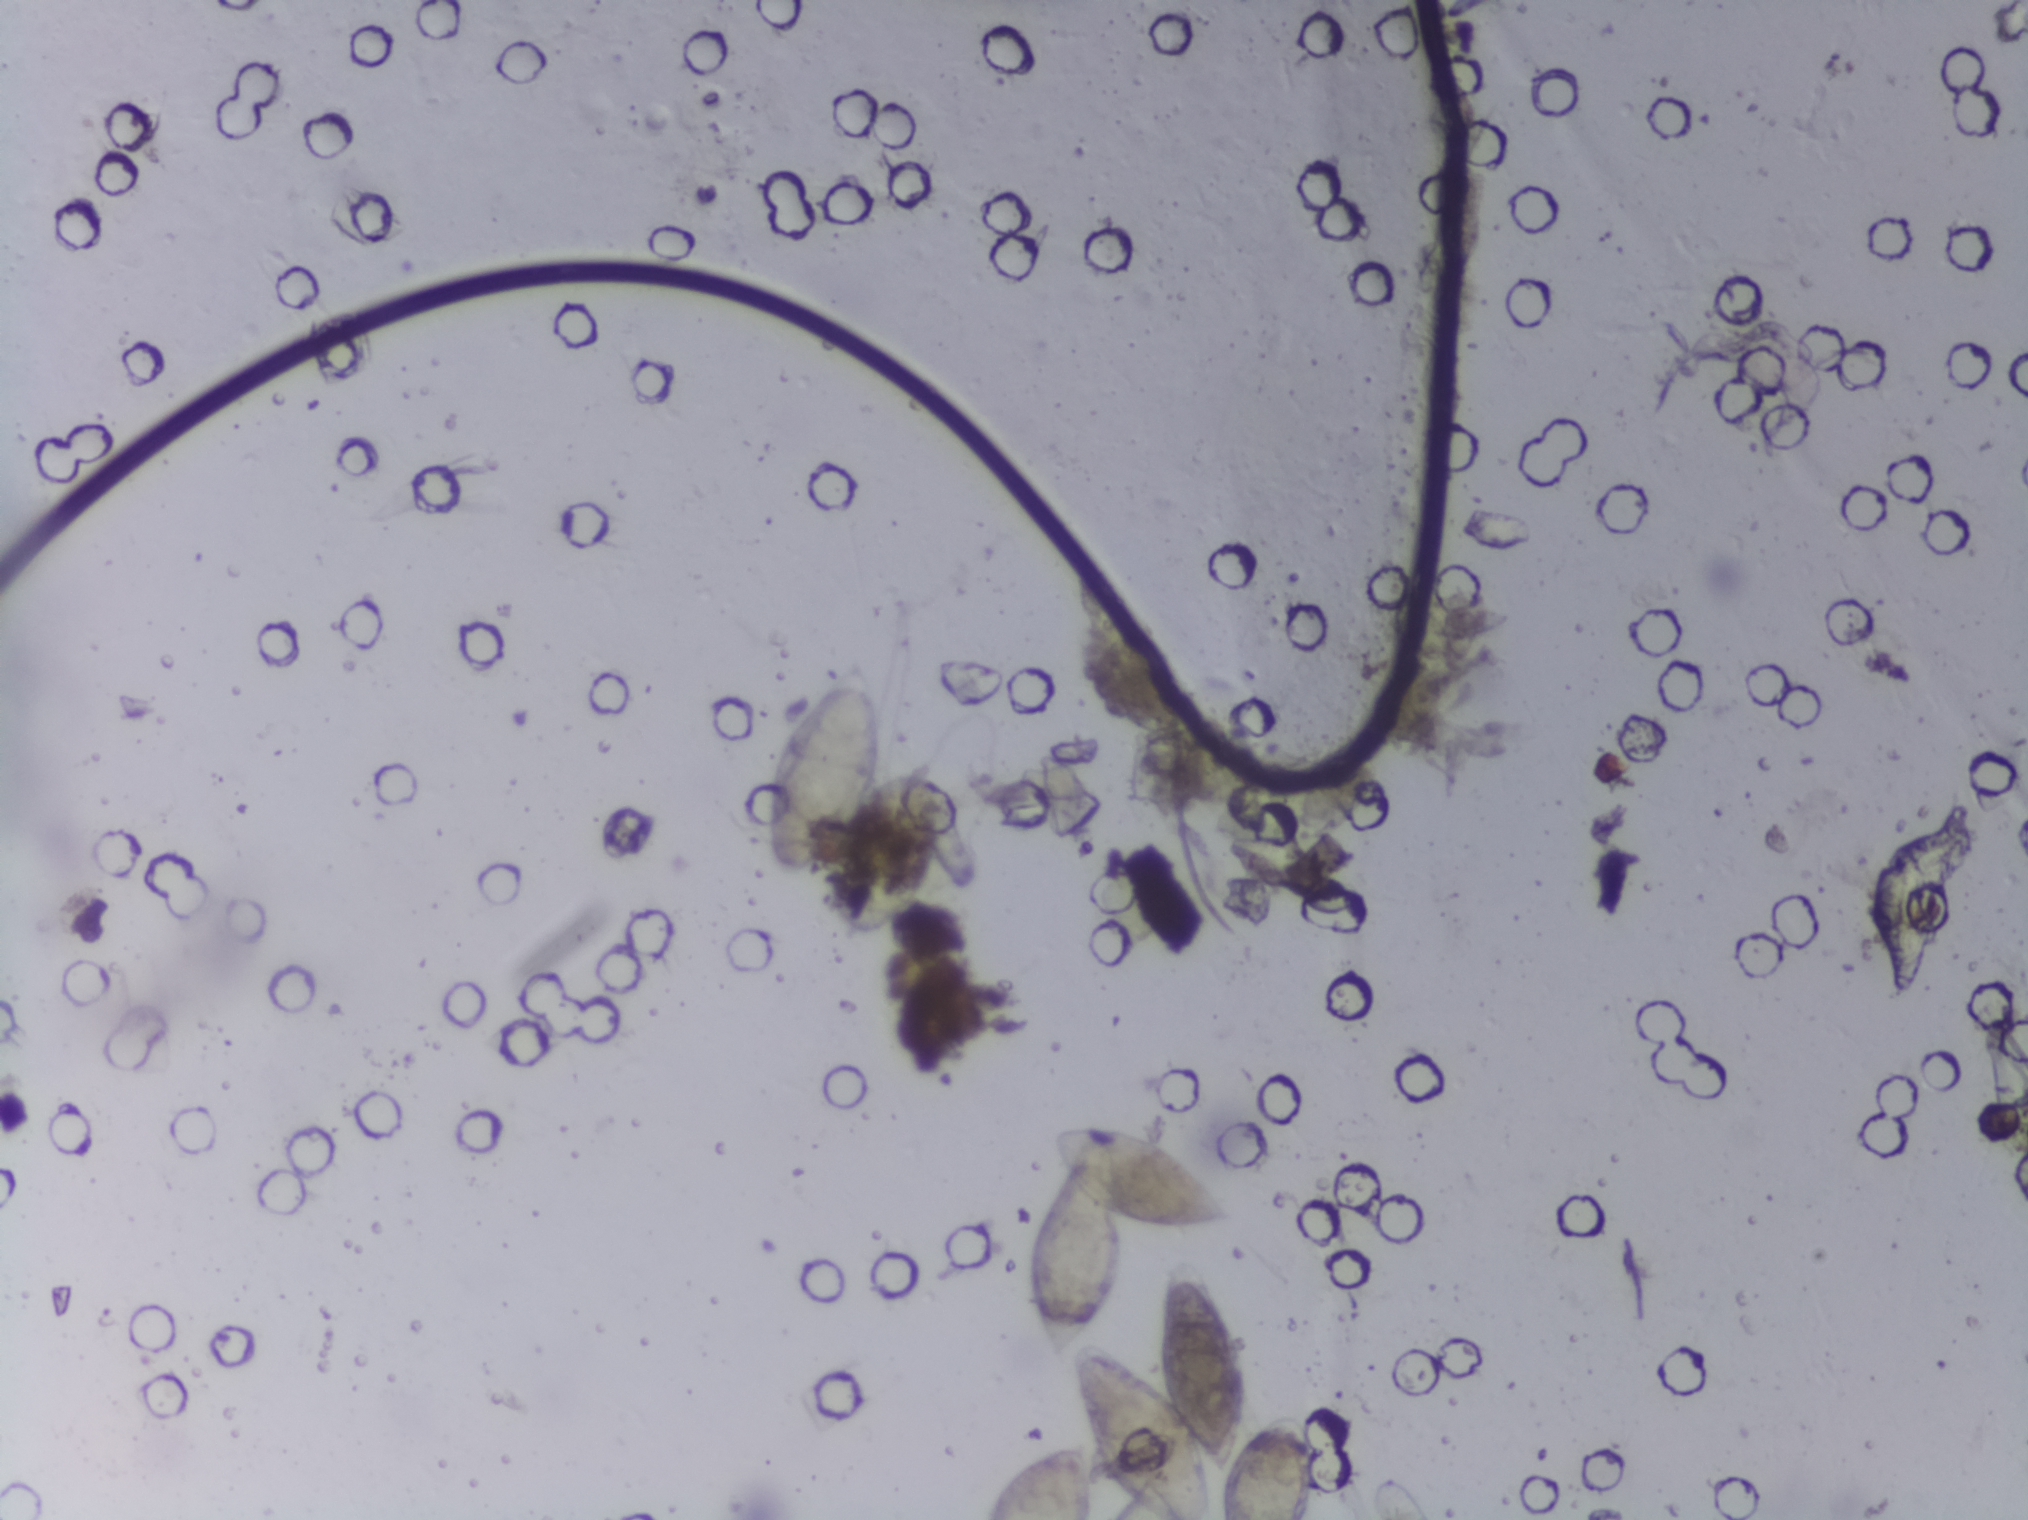
One field of view of a urine filter membrane, 4× objective, 2028 × 1520 pixels.
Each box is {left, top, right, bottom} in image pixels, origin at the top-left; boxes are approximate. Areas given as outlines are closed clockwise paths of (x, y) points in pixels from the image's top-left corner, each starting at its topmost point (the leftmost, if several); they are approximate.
Schistosoma eggs are outlined in three areas of this image, listed from left to right: box {766, 657, 941, 940}; box {982, 1441, 1098, 1519} (reaching the bottom edge of the frame); outline (1077, 1122), (1132, 1128), (1190, 1155), (1239, 1214), (1235, 1228), (1206, 1237), (1131, 1234), (1130, 1263), (1119, 1289), (1081, 1342), (1101, 1342), (1155, 1371), (1163, 1279), (1173, 1255), (1194, 1259), (1229, 1312), (1245, 1352), (1247, 1412), (1238, 1447), (1263, 1422), (1281, 1413), (1302, 1414), (1312, 1427), (1319, 1463), (1313, 1519), (1111, 1519), (1122, 1498), (1093, 1456), (1074, 1354), (1055, 1363), (1027, 1299), (1025, 1246), (1061, 1175), (1052, 1132) (a cluster of eggs; reaching the bottom edge of the frame). Marked pixels, not the boxes and the outline around them: about 3.4% of the image. A single outlined area may contain several eggs.